Photograph from an automated digital microscope: urine filter membrane, 4× objective. Field of view: about 1.5 mm wide and 1.1 mm high.
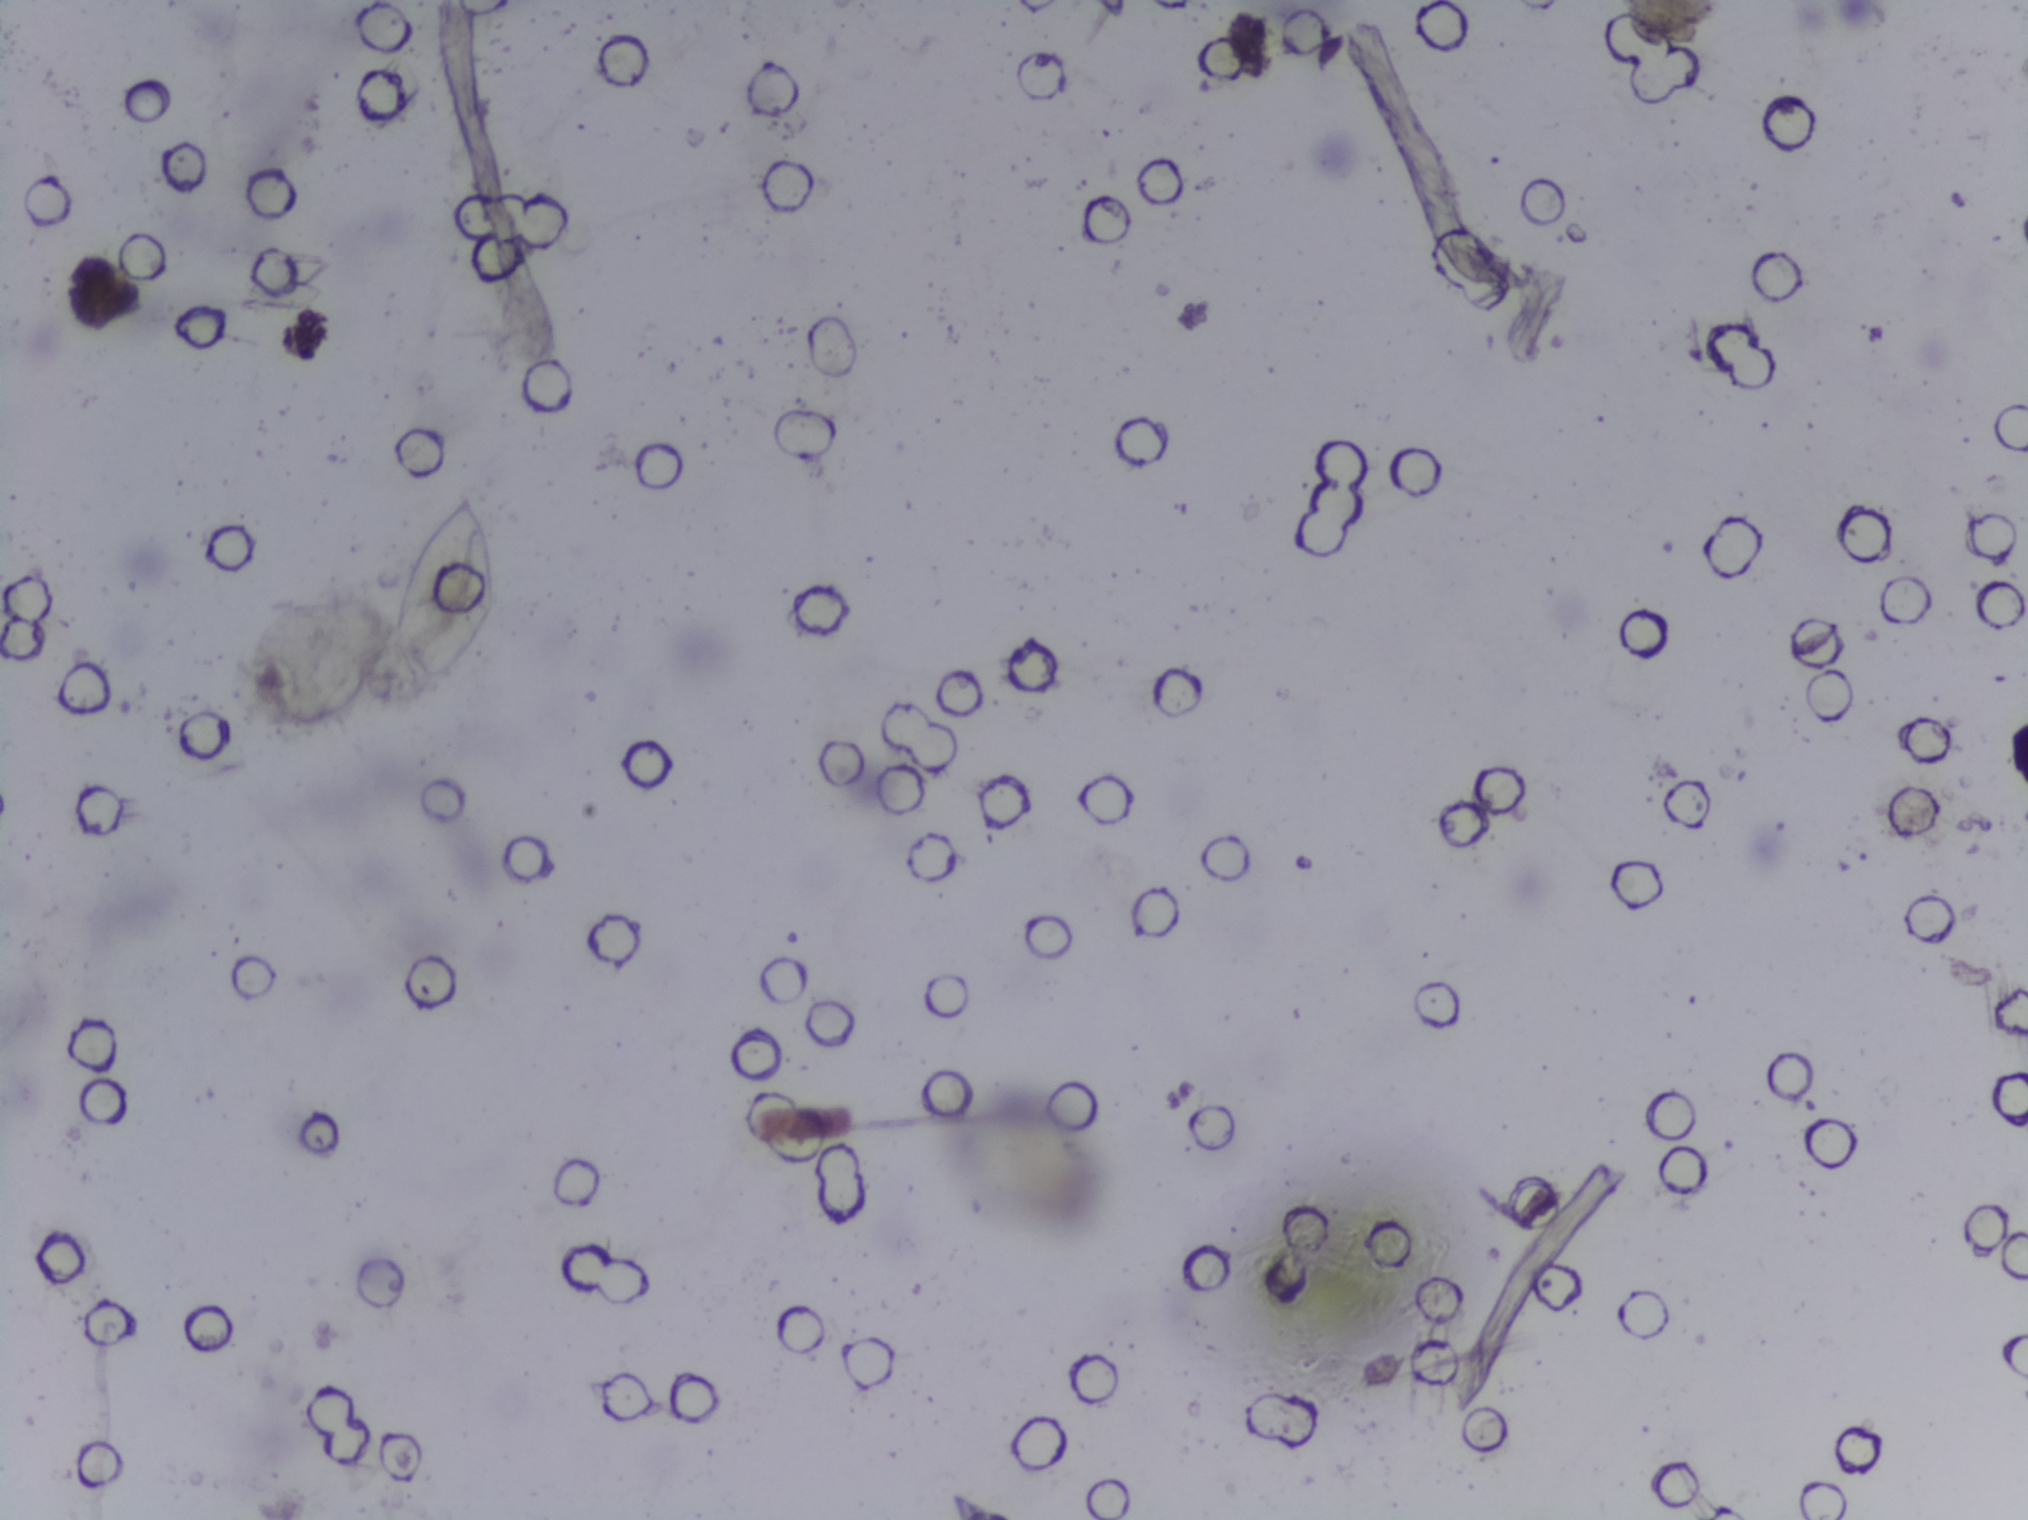
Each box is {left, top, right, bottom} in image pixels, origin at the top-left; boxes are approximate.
Areas outlined as Schistosoma eggs:
1. {390, 490, 495, 688}
The marked pixels themselves, not the box around them, cover about 0.5% of the image. A single outlined area may contain several eggs. Any one outlined egg may, rarely, be S. mansoni rather than S. haematobium.